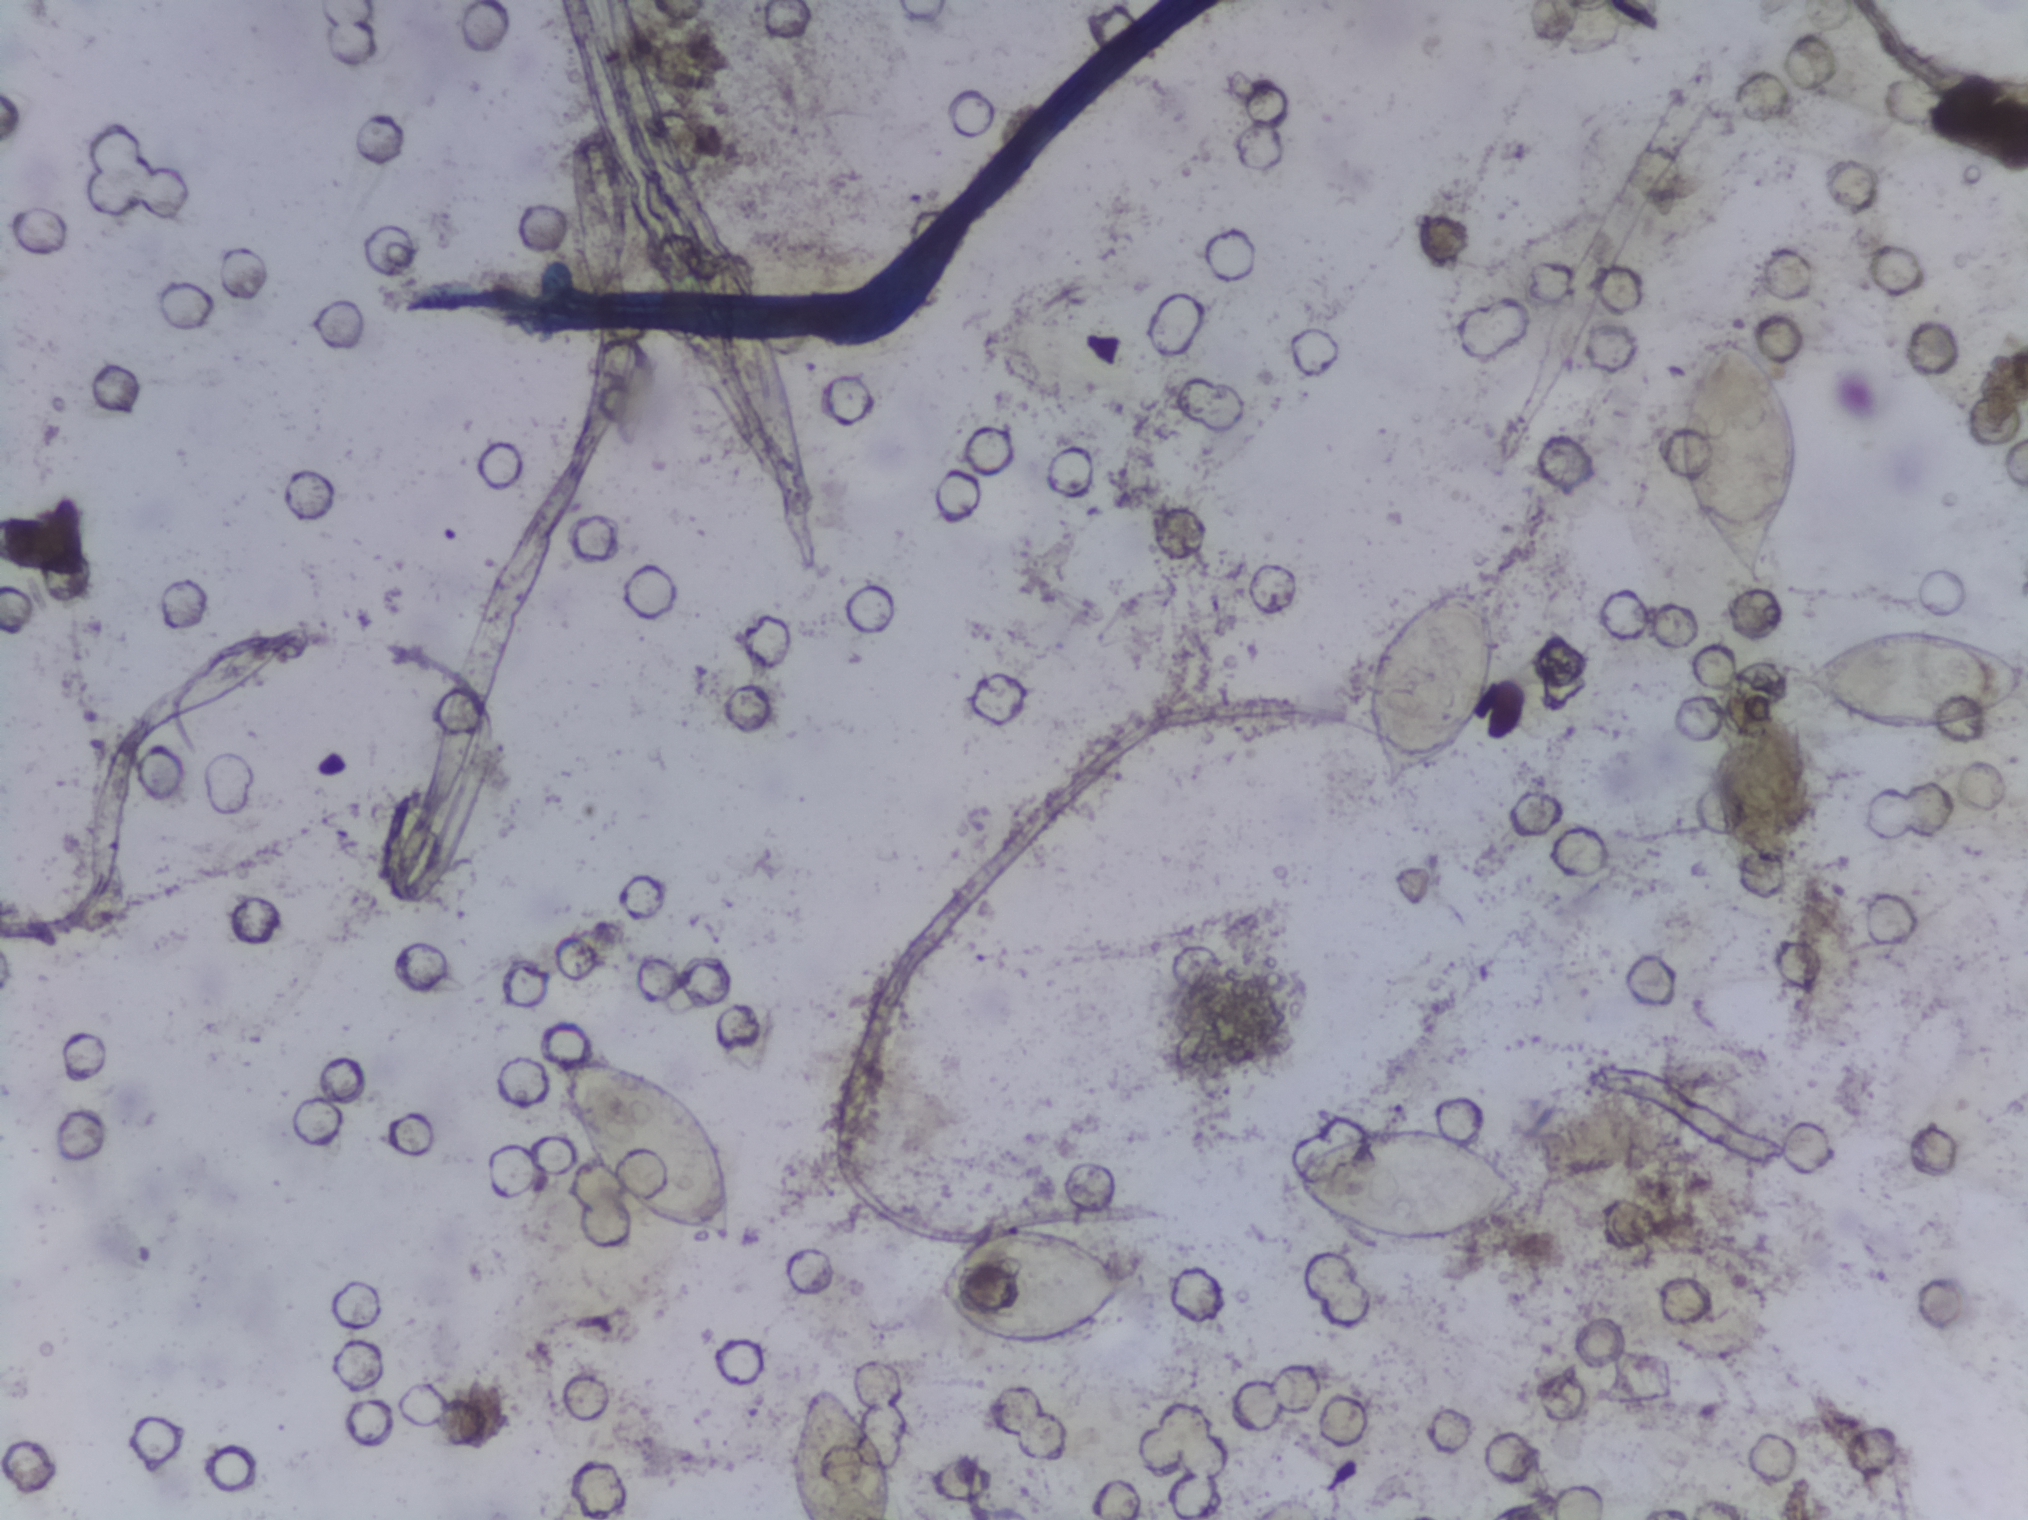
Urine filter membrane photographed through a 4× microscope objective.
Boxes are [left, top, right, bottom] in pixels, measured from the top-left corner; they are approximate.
Schistosoma eggs, outlined areas: [553, 1053, 749, 1251]; [785, 1384, 892, 1519] (reaching the bottom edge of the frame); [932, 1224, 1140, 1352]; [1284, 1121, 1528, 1249]; [1364, 576, 1504, 796]; [1666, 329, 1806, 601]; [1781, 622, 2027, 738] (reaching the right edge of the frame). An outlined area can hold more than one egg. A marked egg may occasionally be S. mansoni rather than S. haematobium.